Photograph from an automated digital microscope: urine filter membrane, 4× objective.
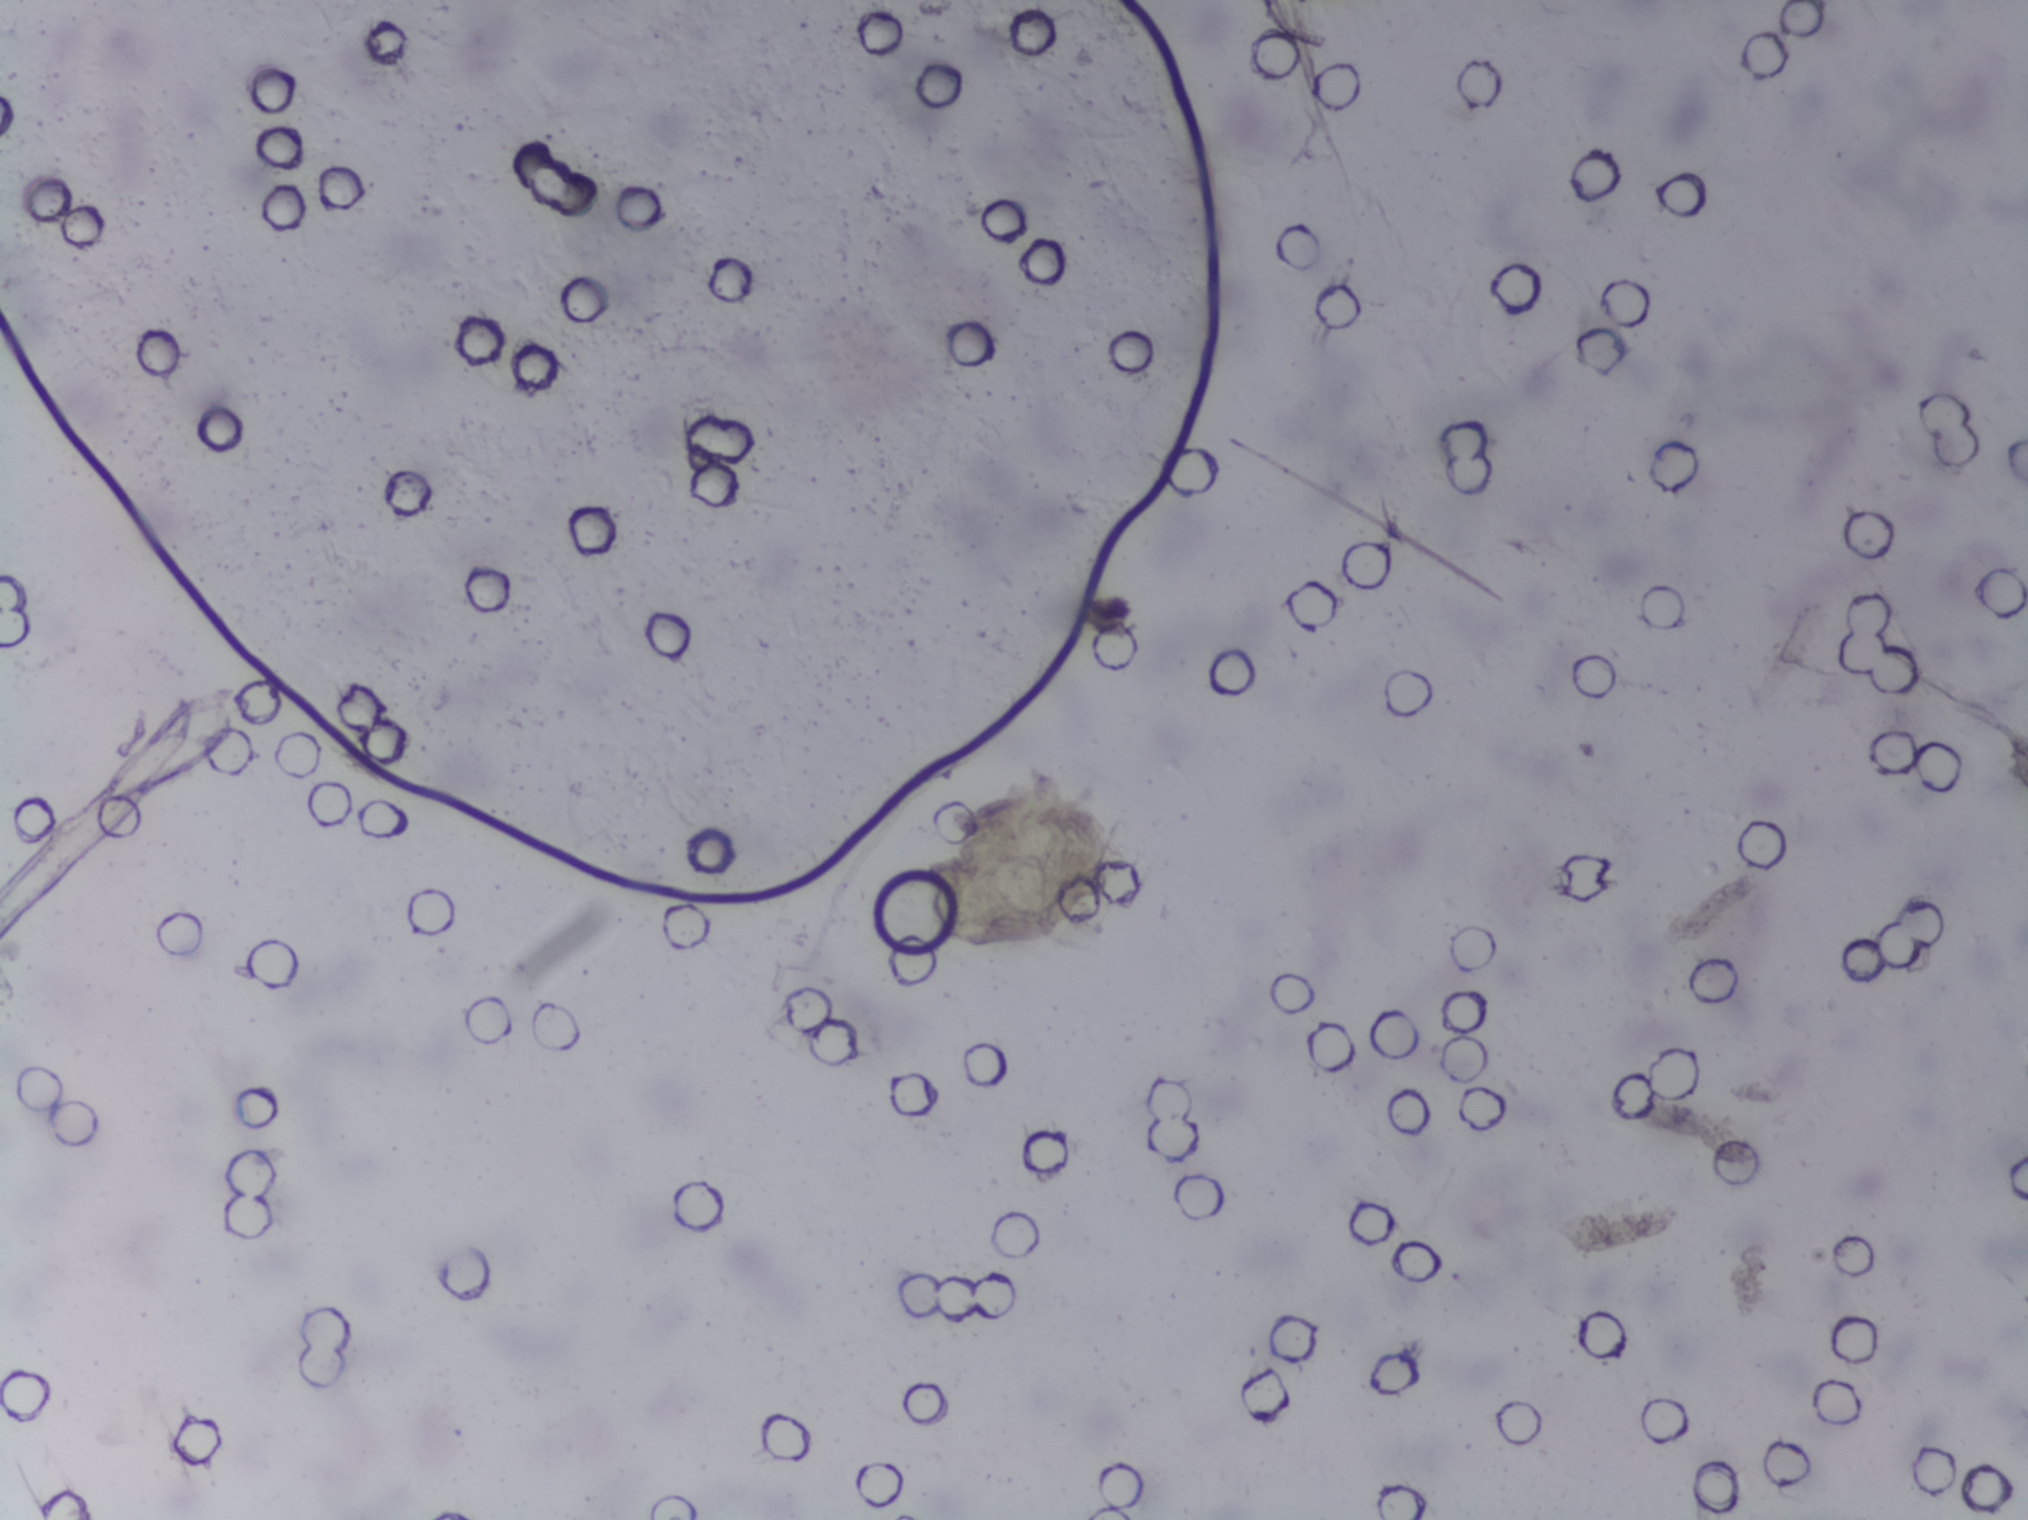
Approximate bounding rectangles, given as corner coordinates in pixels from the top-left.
No area of this image was outlined as a Schistosoma egg.